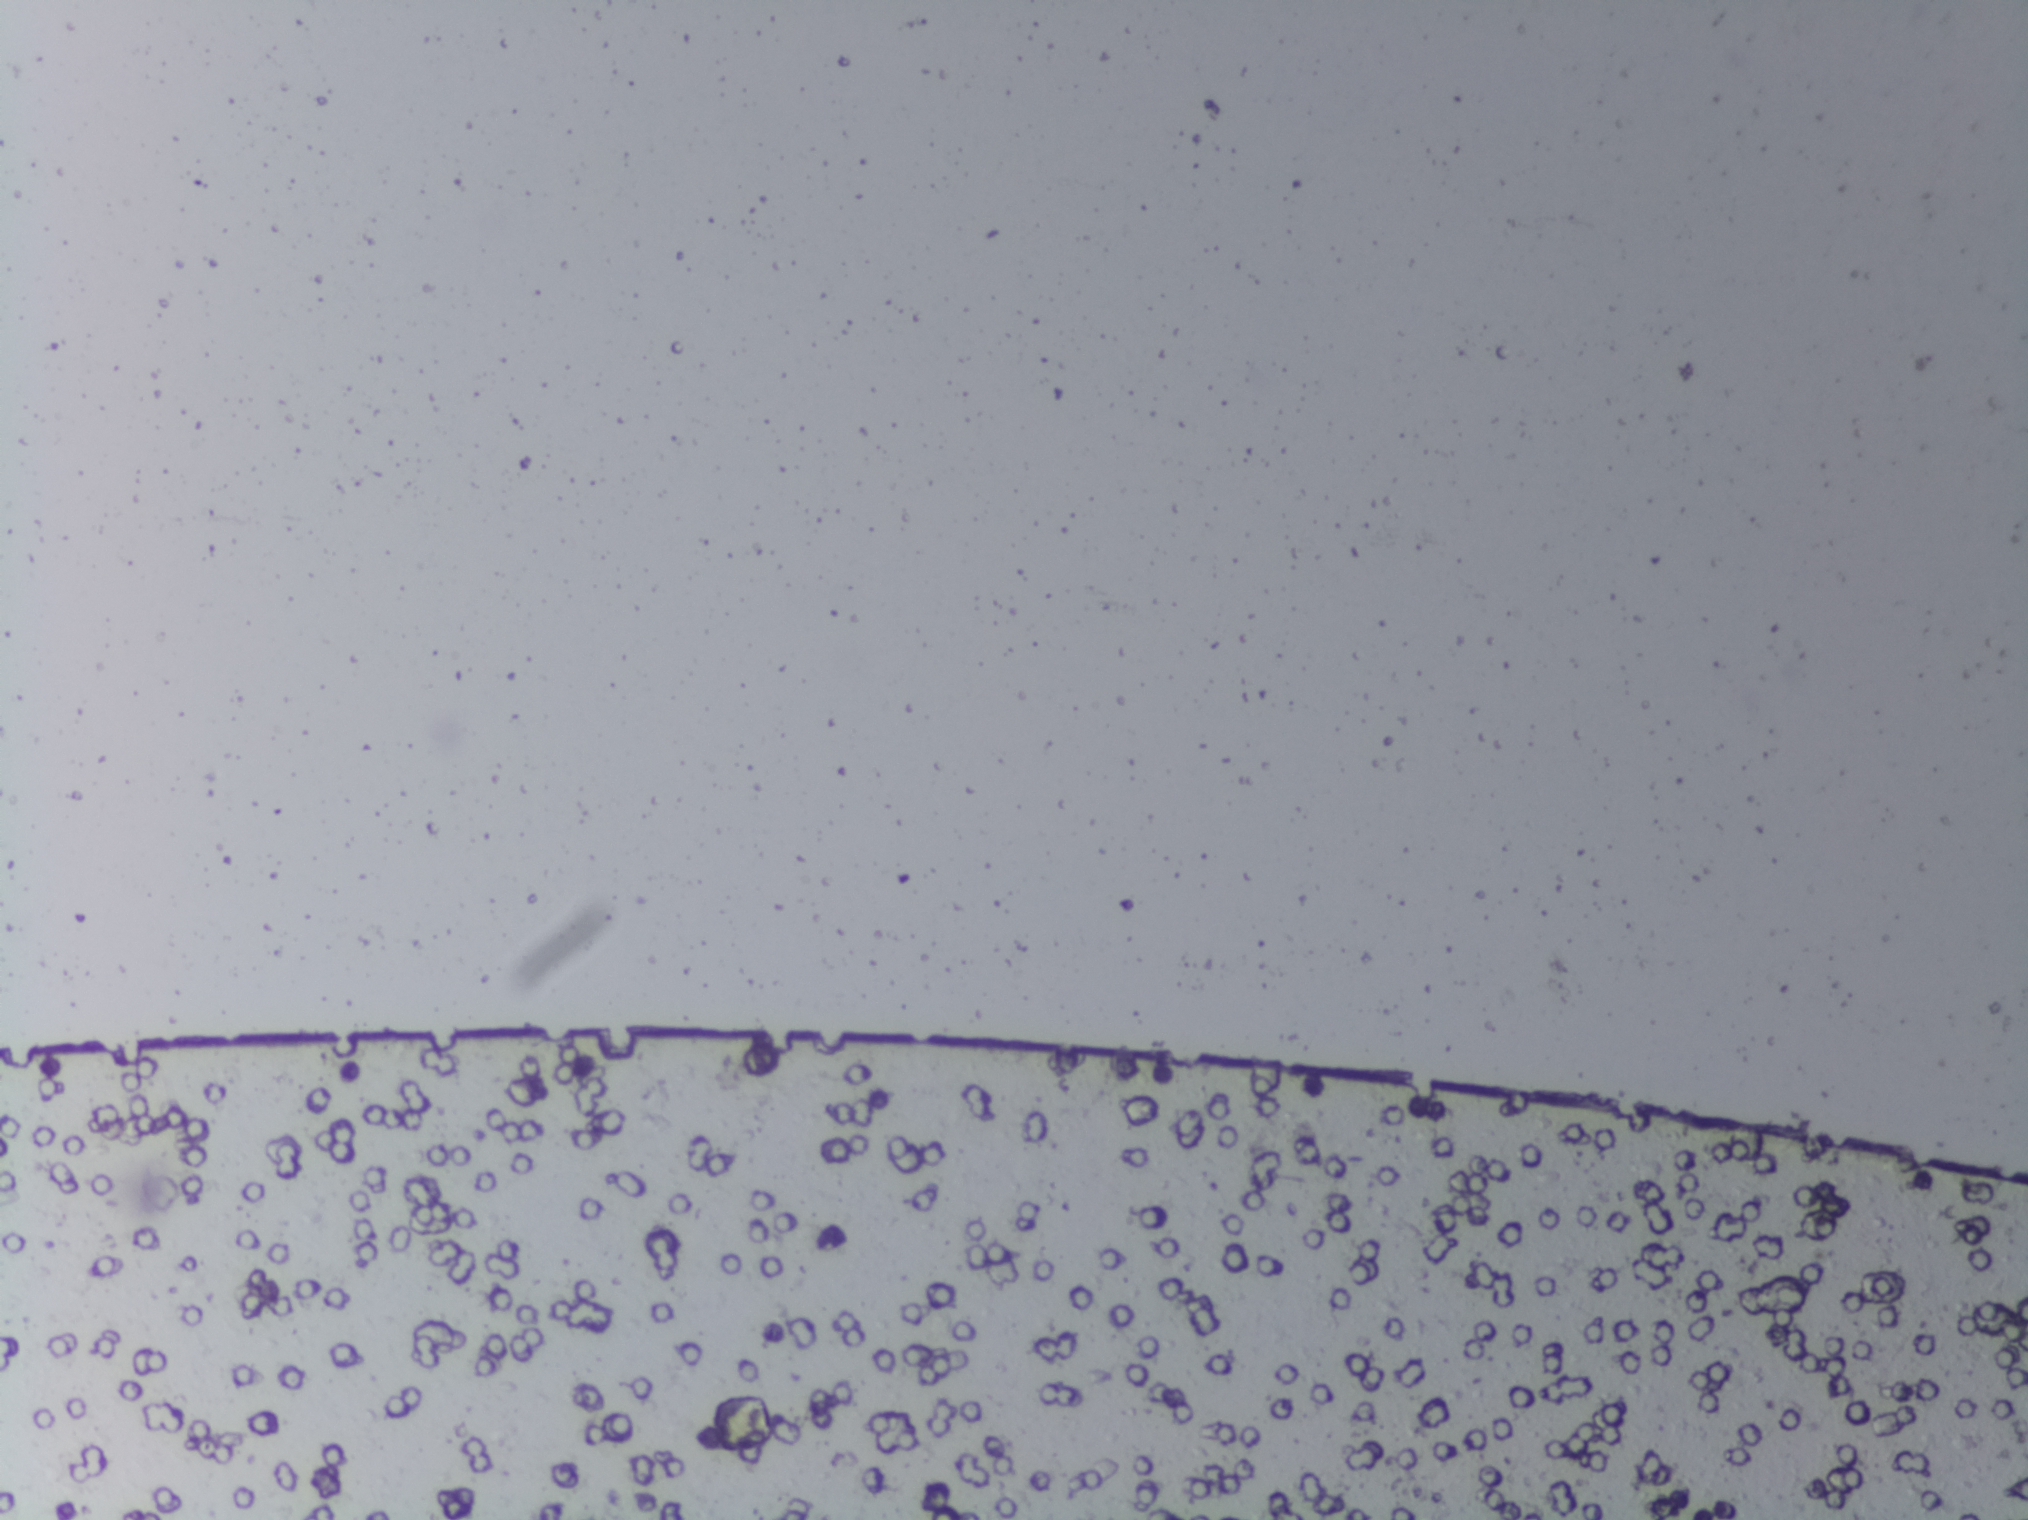
Photograph from an automated digital microscope: urine filter membrane, 4× objective. Field of view: about 1.5 mm wide and 1.1 mm high.
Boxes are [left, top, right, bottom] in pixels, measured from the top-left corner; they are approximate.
No Schistosoma egg is outlined in this image's expert annotation.